Urine filtration membrane under a 4× objective, photographed by an automated digital microscope.
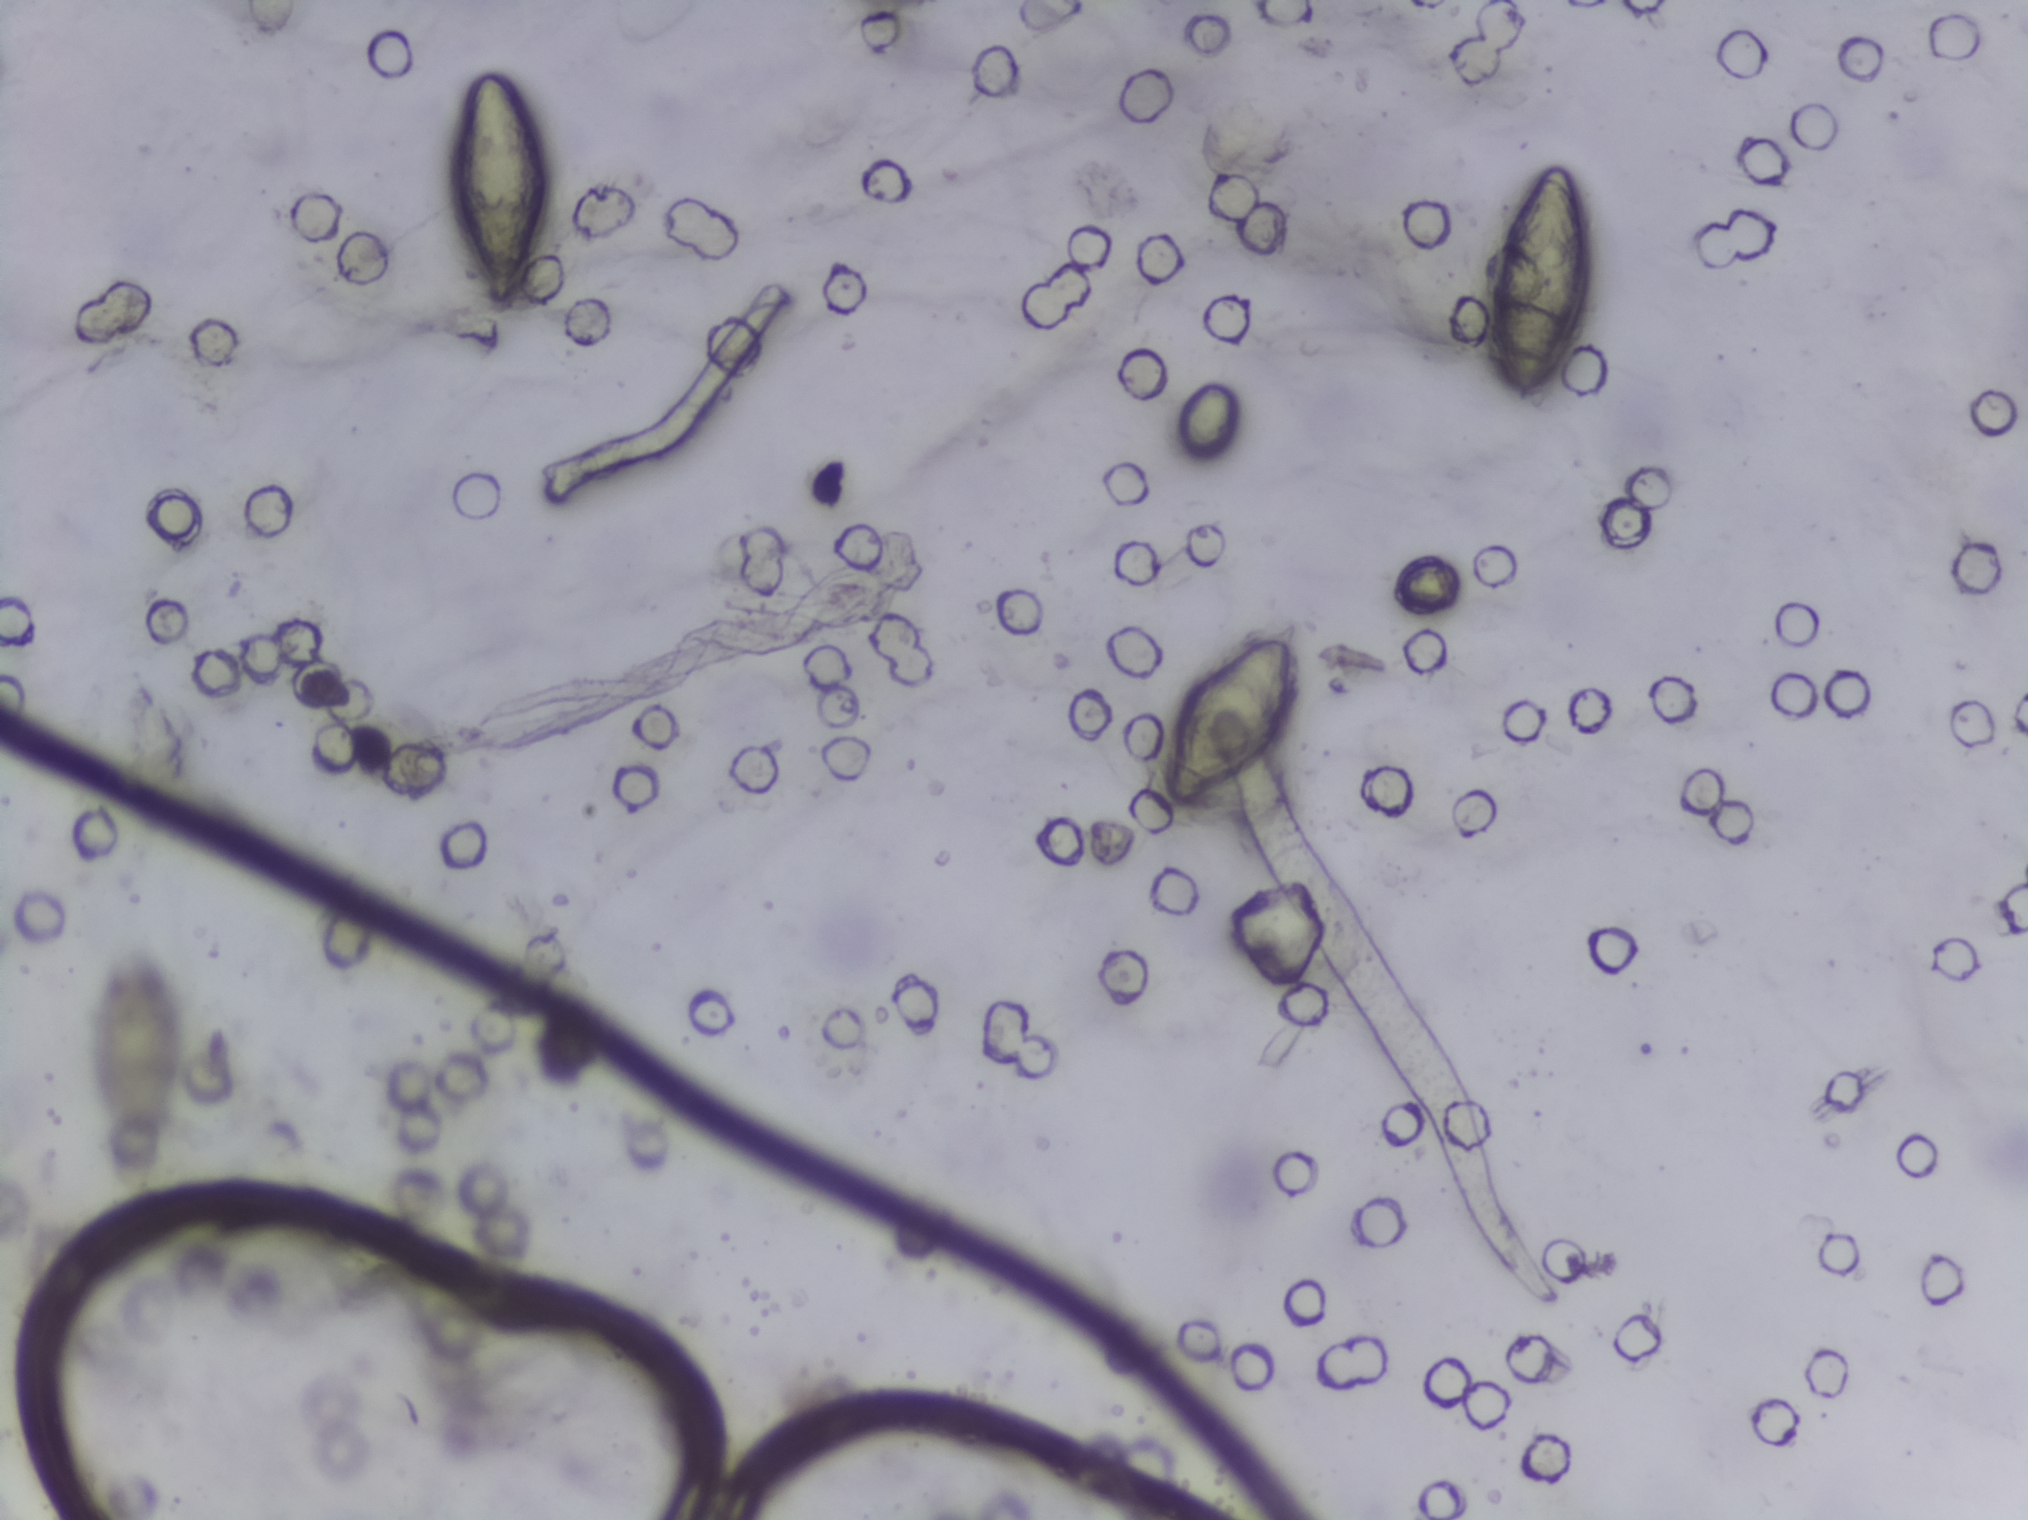
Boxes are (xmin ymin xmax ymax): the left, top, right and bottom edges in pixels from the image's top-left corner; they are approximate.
The expert annotation outlines Schistosoma eggs at (xmin=86 ymin=941 xmax=191 ymax=1192); (xmin=447 ymin=60 xmax=551 ymax=316); (xmin=1159 ymin=619 xmax=1300 ymax=816); (xmin=1477 ymin=156 xmax=1593 ymax=411) (left to right). A single outlined area may contain several eggs.